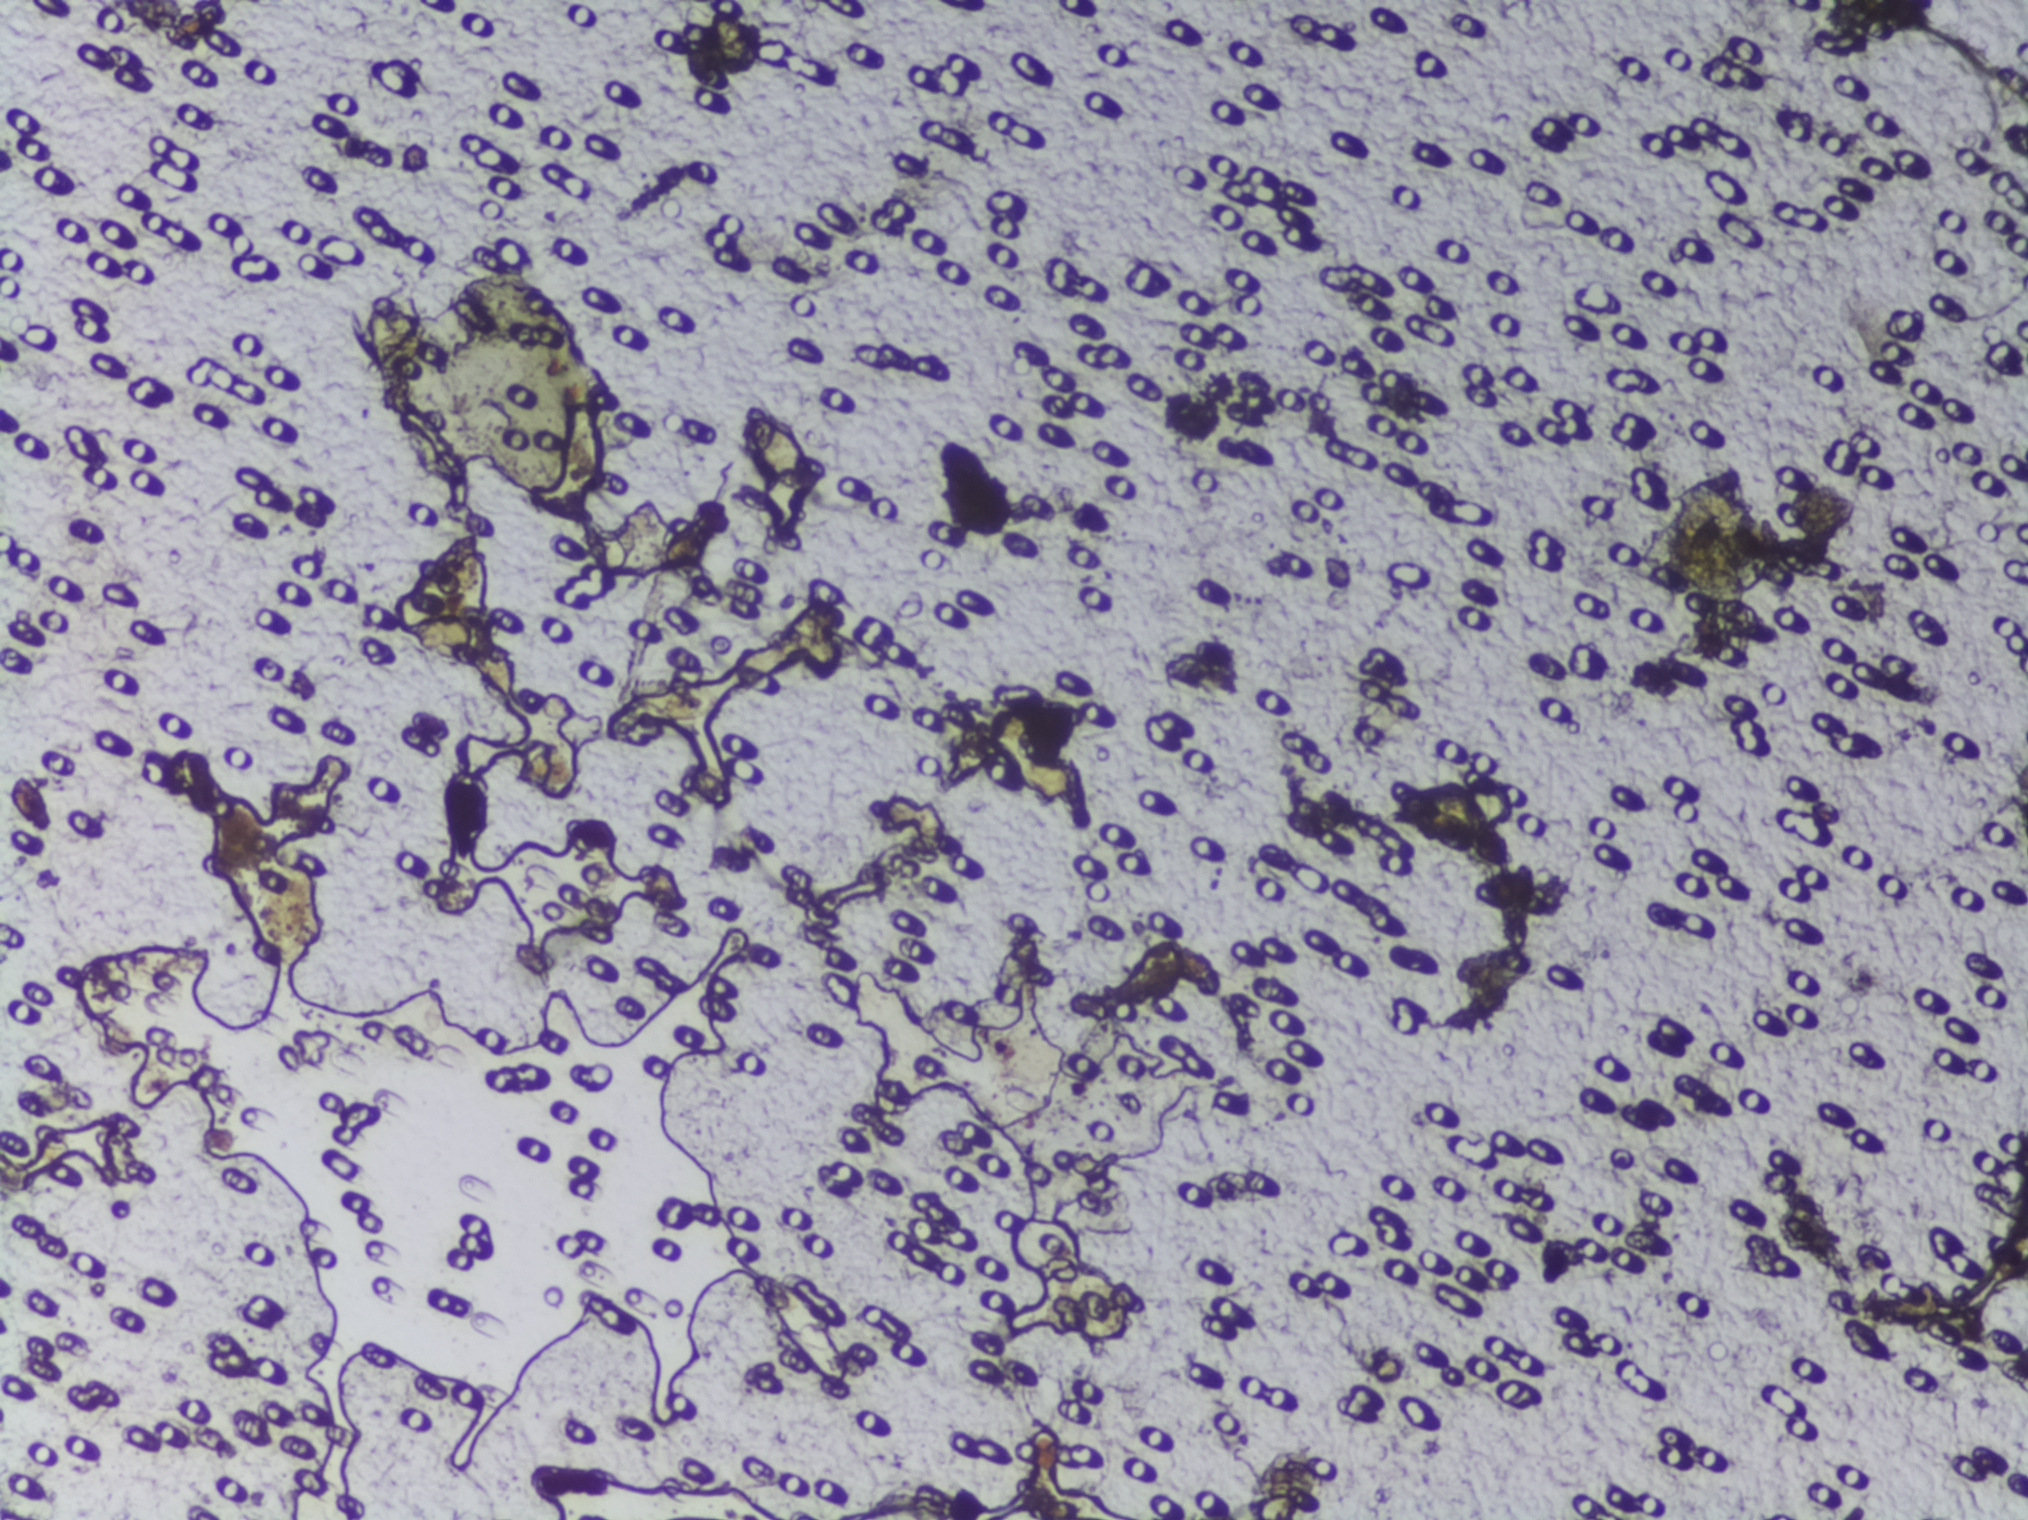
Photomicrograph of a urine filtration membrane, 4× objective. The field of view is about 1.5 mm × 1.1 mm.
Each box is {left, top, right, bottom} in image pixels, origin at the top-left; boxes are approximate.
The expert annotation marks no Schistosoma egg in this field of view.